Urine filter membrane photographed through a 4× microscope objective.
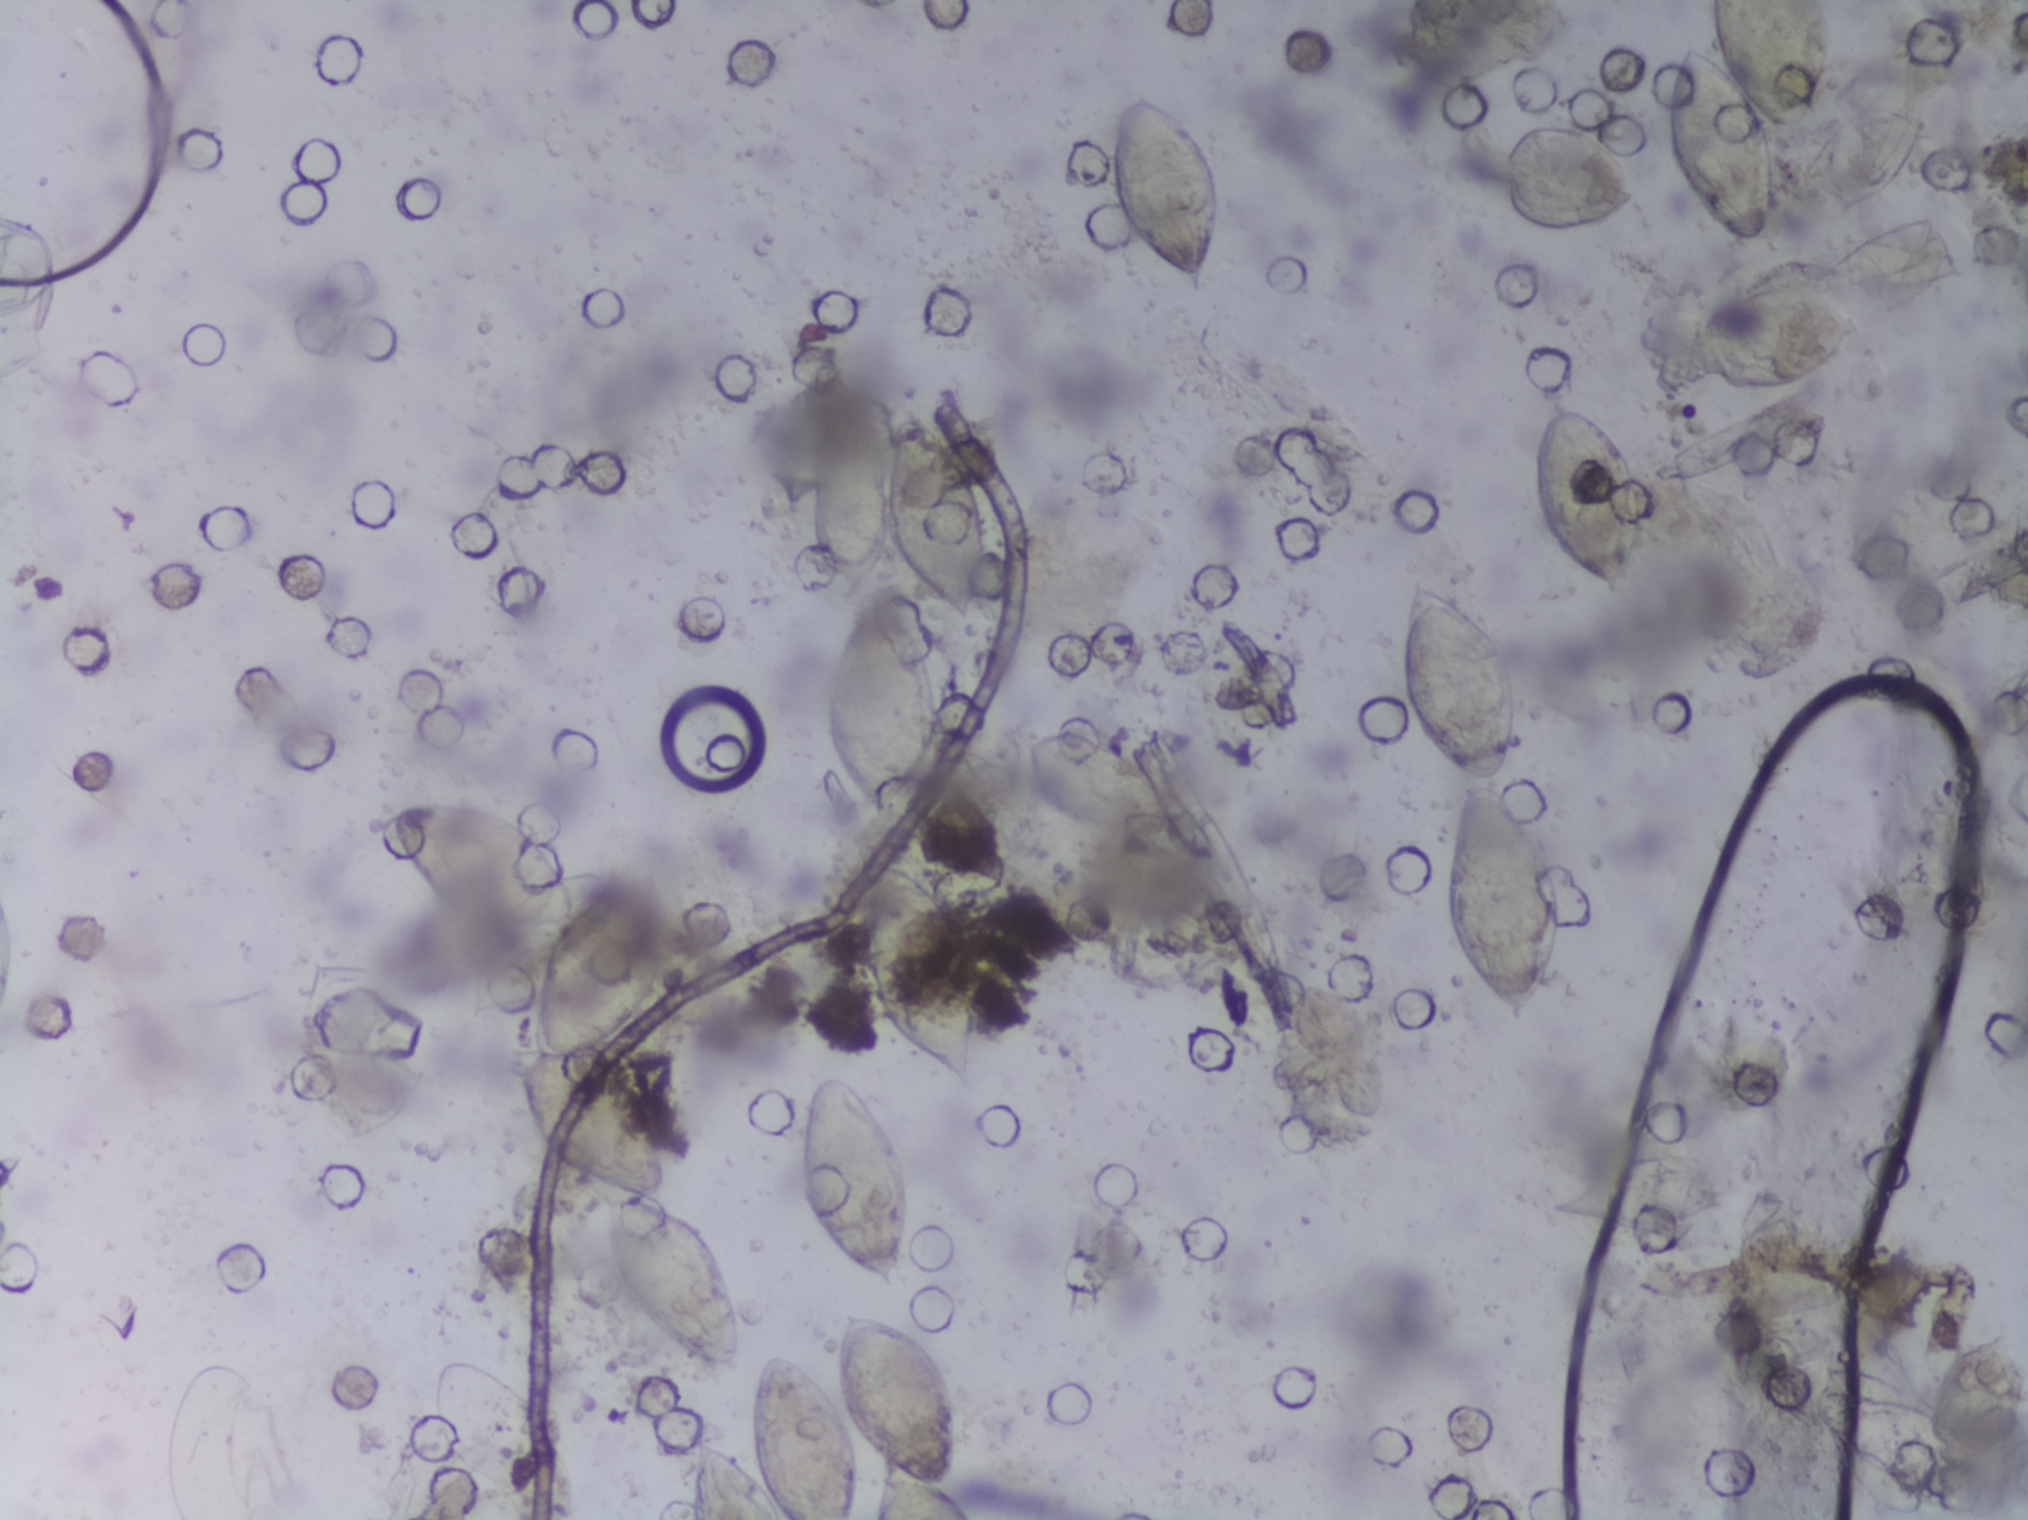
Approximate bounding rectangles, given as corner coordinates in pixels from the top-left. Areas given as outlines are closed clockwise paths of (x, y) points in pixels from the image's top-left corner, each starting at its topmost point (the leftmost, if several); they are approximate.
Schistosoma eggs are outlined in 14 areas of this image, listed from left to right: box (x1=165, y1=1359, x2=294, y2=1519) (reaching the bottom edge of the frame); outline (425, 792), (472, 792), (521, 810), (544, 844), (577, 874), (584, 895), (599, 880), (624, 874), (654, 881), (670, 900), (678, 941), (669, 968), (648, 1008), (603, 1052), (633, 1075), (658, 1112), (675, 1172), (659, 1201), (700, 1223), (723, 1251), (745, 1335), (737, 1373), (704, 1369), (665, 1339), (607, 1264), (594, 1198), (609, 1189), (532, 1144), (517, 1088), (516, 1052), (527, 1043), (527, 995), (541, 971), (541, 945), (552, 932), (464, 921), (420, 889), (392, 810), (399, 800) (eggs clustered together); box (x1=686, y1=1308, x2=979, y2=1519) (reaching the bottom edge of the frame); box (x1=794, y1=383, x2=989, y2=635); box (x1=794, y1=1074, x2=916, y2=1299); box (x1=819, y1=589, x2=941, y2=825); box (x1=852, y1=857, x2=979, y2=1091); box (x1=1012, y1=728, x2=1193, y2=842); box (x1=1103, y1=91, x2=1224, y2=294); box (x1=1402, y1=576, x2=1564, y2=1038); box (x1=1527, y1=407, x2=1642, y2=599); box (x1=1658, y1=0, x2=1835, y2=248) (reaching the top edge of the frame); box (x1=1794, y1=108, x2=1928, y2=214); box (x1=1908, y1=1327, x2=2027, y2=1519) (reaching the right and bottom edges of the frame). The marked pixels themselves, not the boxes and the outline around them, cover about 12% of the image. Eggs that touch can end up inside the same outlined area. A marked egg may occasionally be S. mansoni rather than S. haematobium.